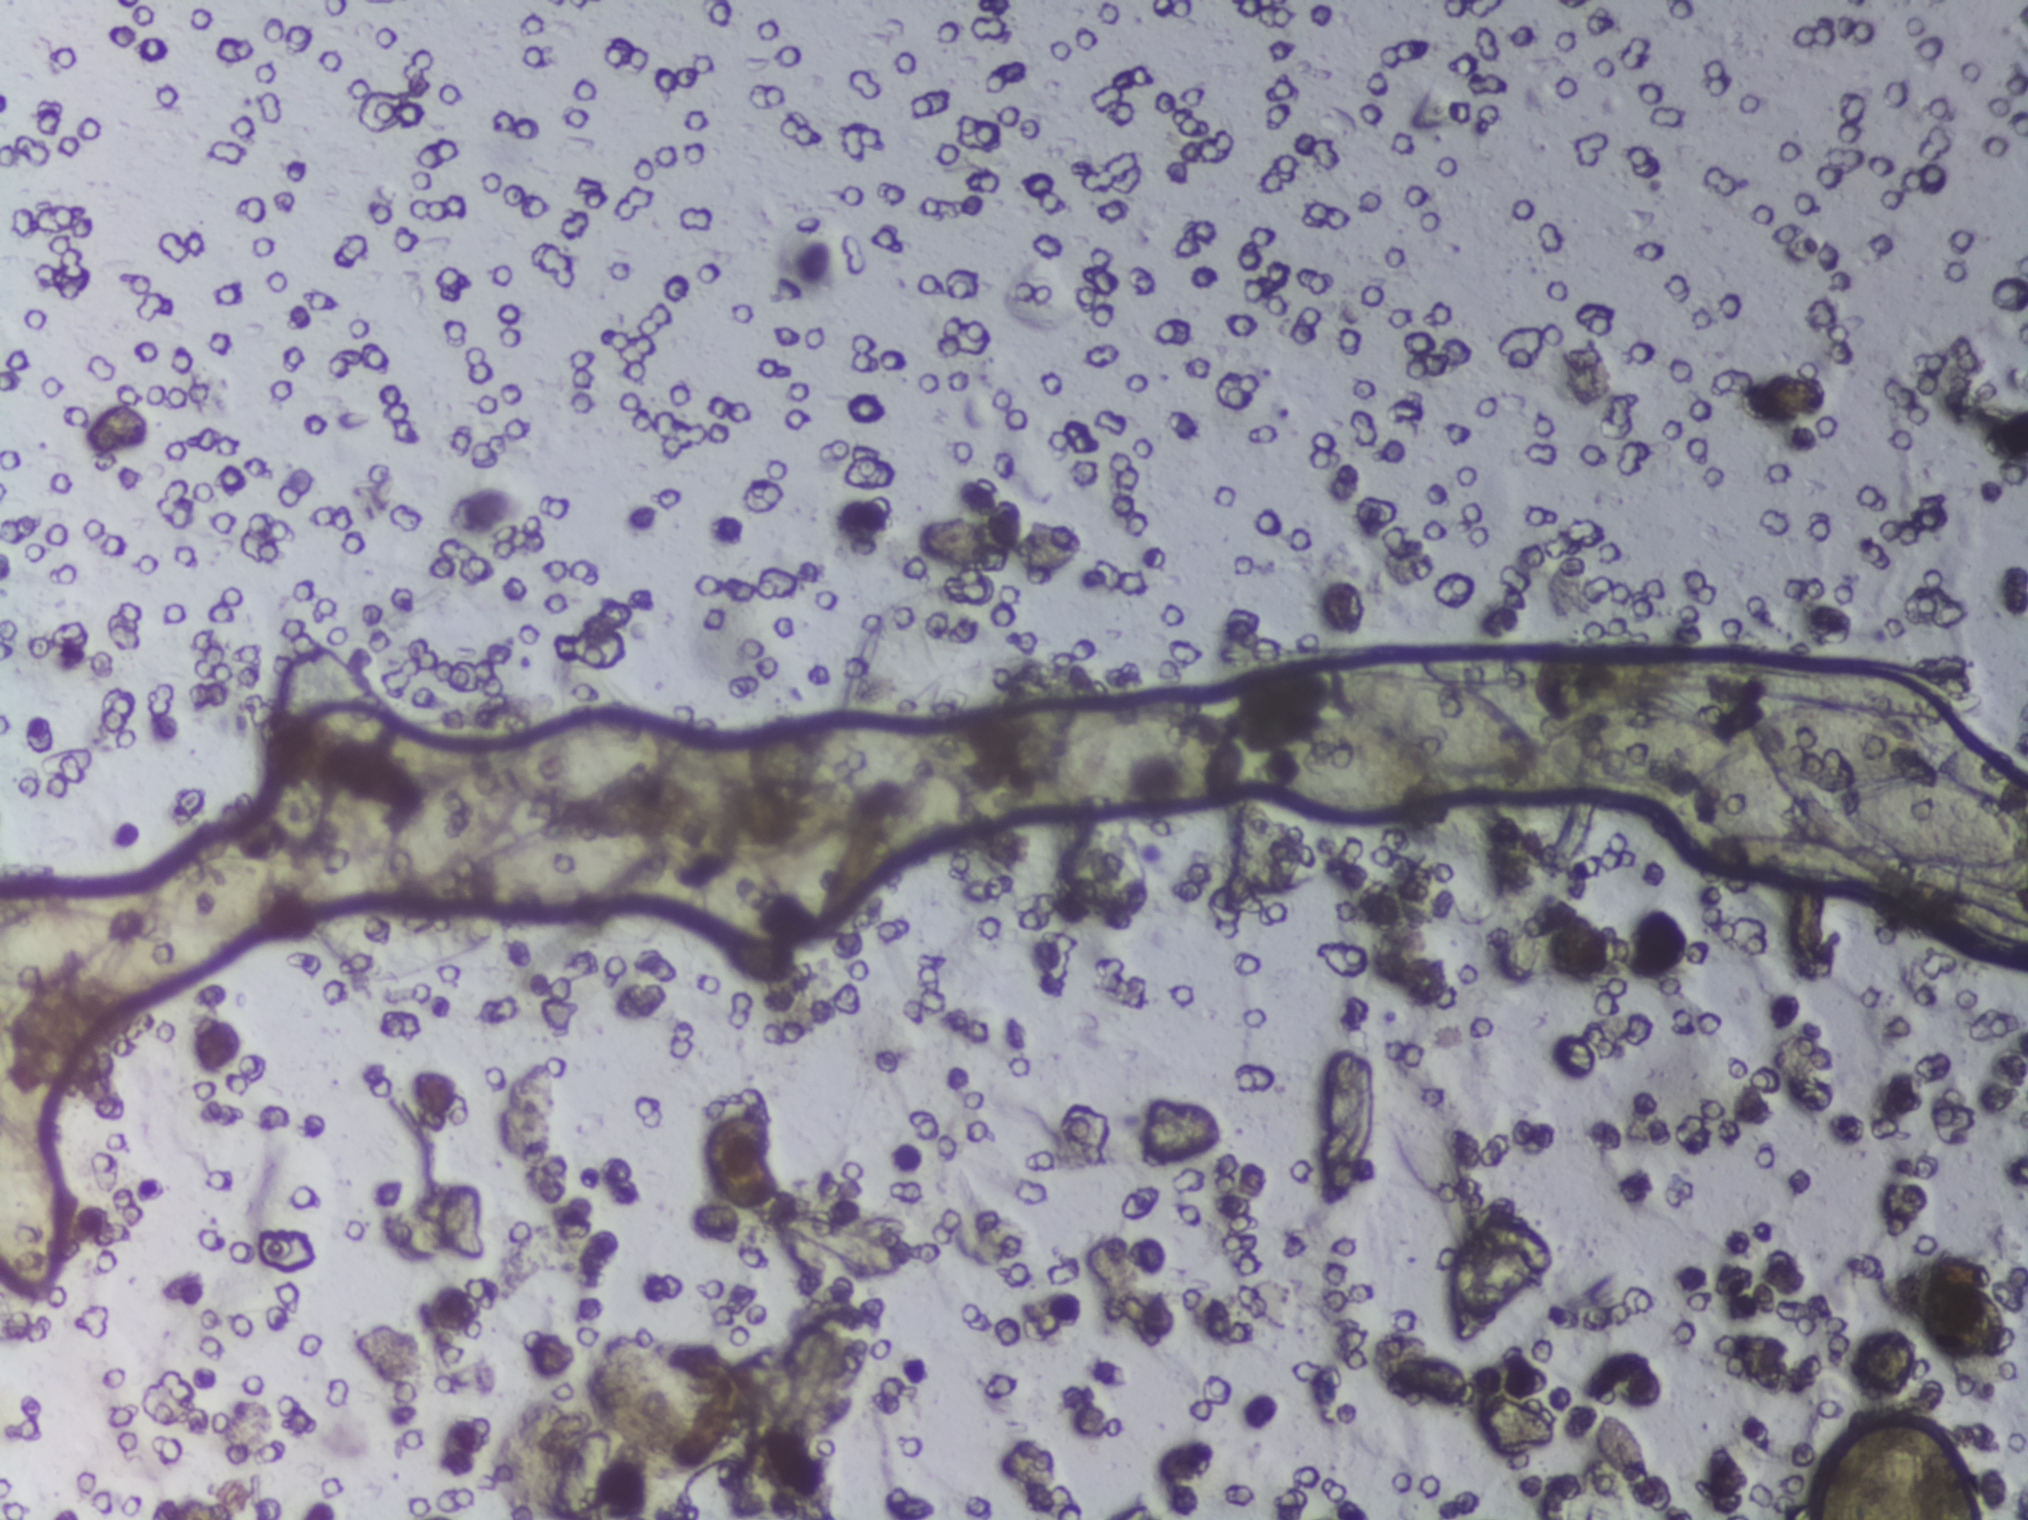
Photograph from an automated digital microscope: urine filter membrane, 4× objective. Field of view: about 1.5 mm wide and 1.1 mm high.
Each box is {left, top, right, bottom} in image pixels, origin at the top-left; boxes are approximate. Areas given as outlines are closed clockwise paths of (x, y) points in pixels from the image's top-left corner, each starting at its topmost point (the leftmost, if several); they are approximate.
Findings: six areas outlined as Schistosoma eggs. Locations: box {0, 822, 380, 999} (reaching the left edge of the frame); box {0, 1109, 62, 1307} (reaching the left edge of the frame); box {375, 703, 690, 913} (a cluster of eggs); box {694, 837, 796, 988}; box {699, 711, 966, 865}; outline (1042, 654), (1067, 674), (1073, 718), (1184, 707), (1260, 725), (1298, 713), (1337, 713), (1310, 682), (1314, 664), (1445, 674), (1510, 712), (1535, 740), (1547, 718), (1614, 701), (1682, 705), (1740, 731), (1747, 715), (1775, 705), (1874, 703), (1916, 720), (1934, 758), (1956, 744), (1978, 743), (1999, 748), (2020, 766), (2027, 773), (2027, 806), (2016, 811), (2027, 820), (2027, 849), (1951, 865), (1878, 858), (1829, 815), (1828, 795), (1845, 786), (1795, 781), (1750, 756), (1707, 791), (1655, 802), (1577, 795), (1537, 759), (1512, 768), (1445, 769), (1450, 795), (1442, 806), (1398, 815), (1309, 820), (1255, 792), (1212, 816), (1105, 814), (1055, 797), (1042, 785), (1025, 787), (1006, 769), (995, 708), (1012, 667), (1024, 656) (a cluster of eggs; reaching the right edge of the frame). A single outlined area may contain several eggs.